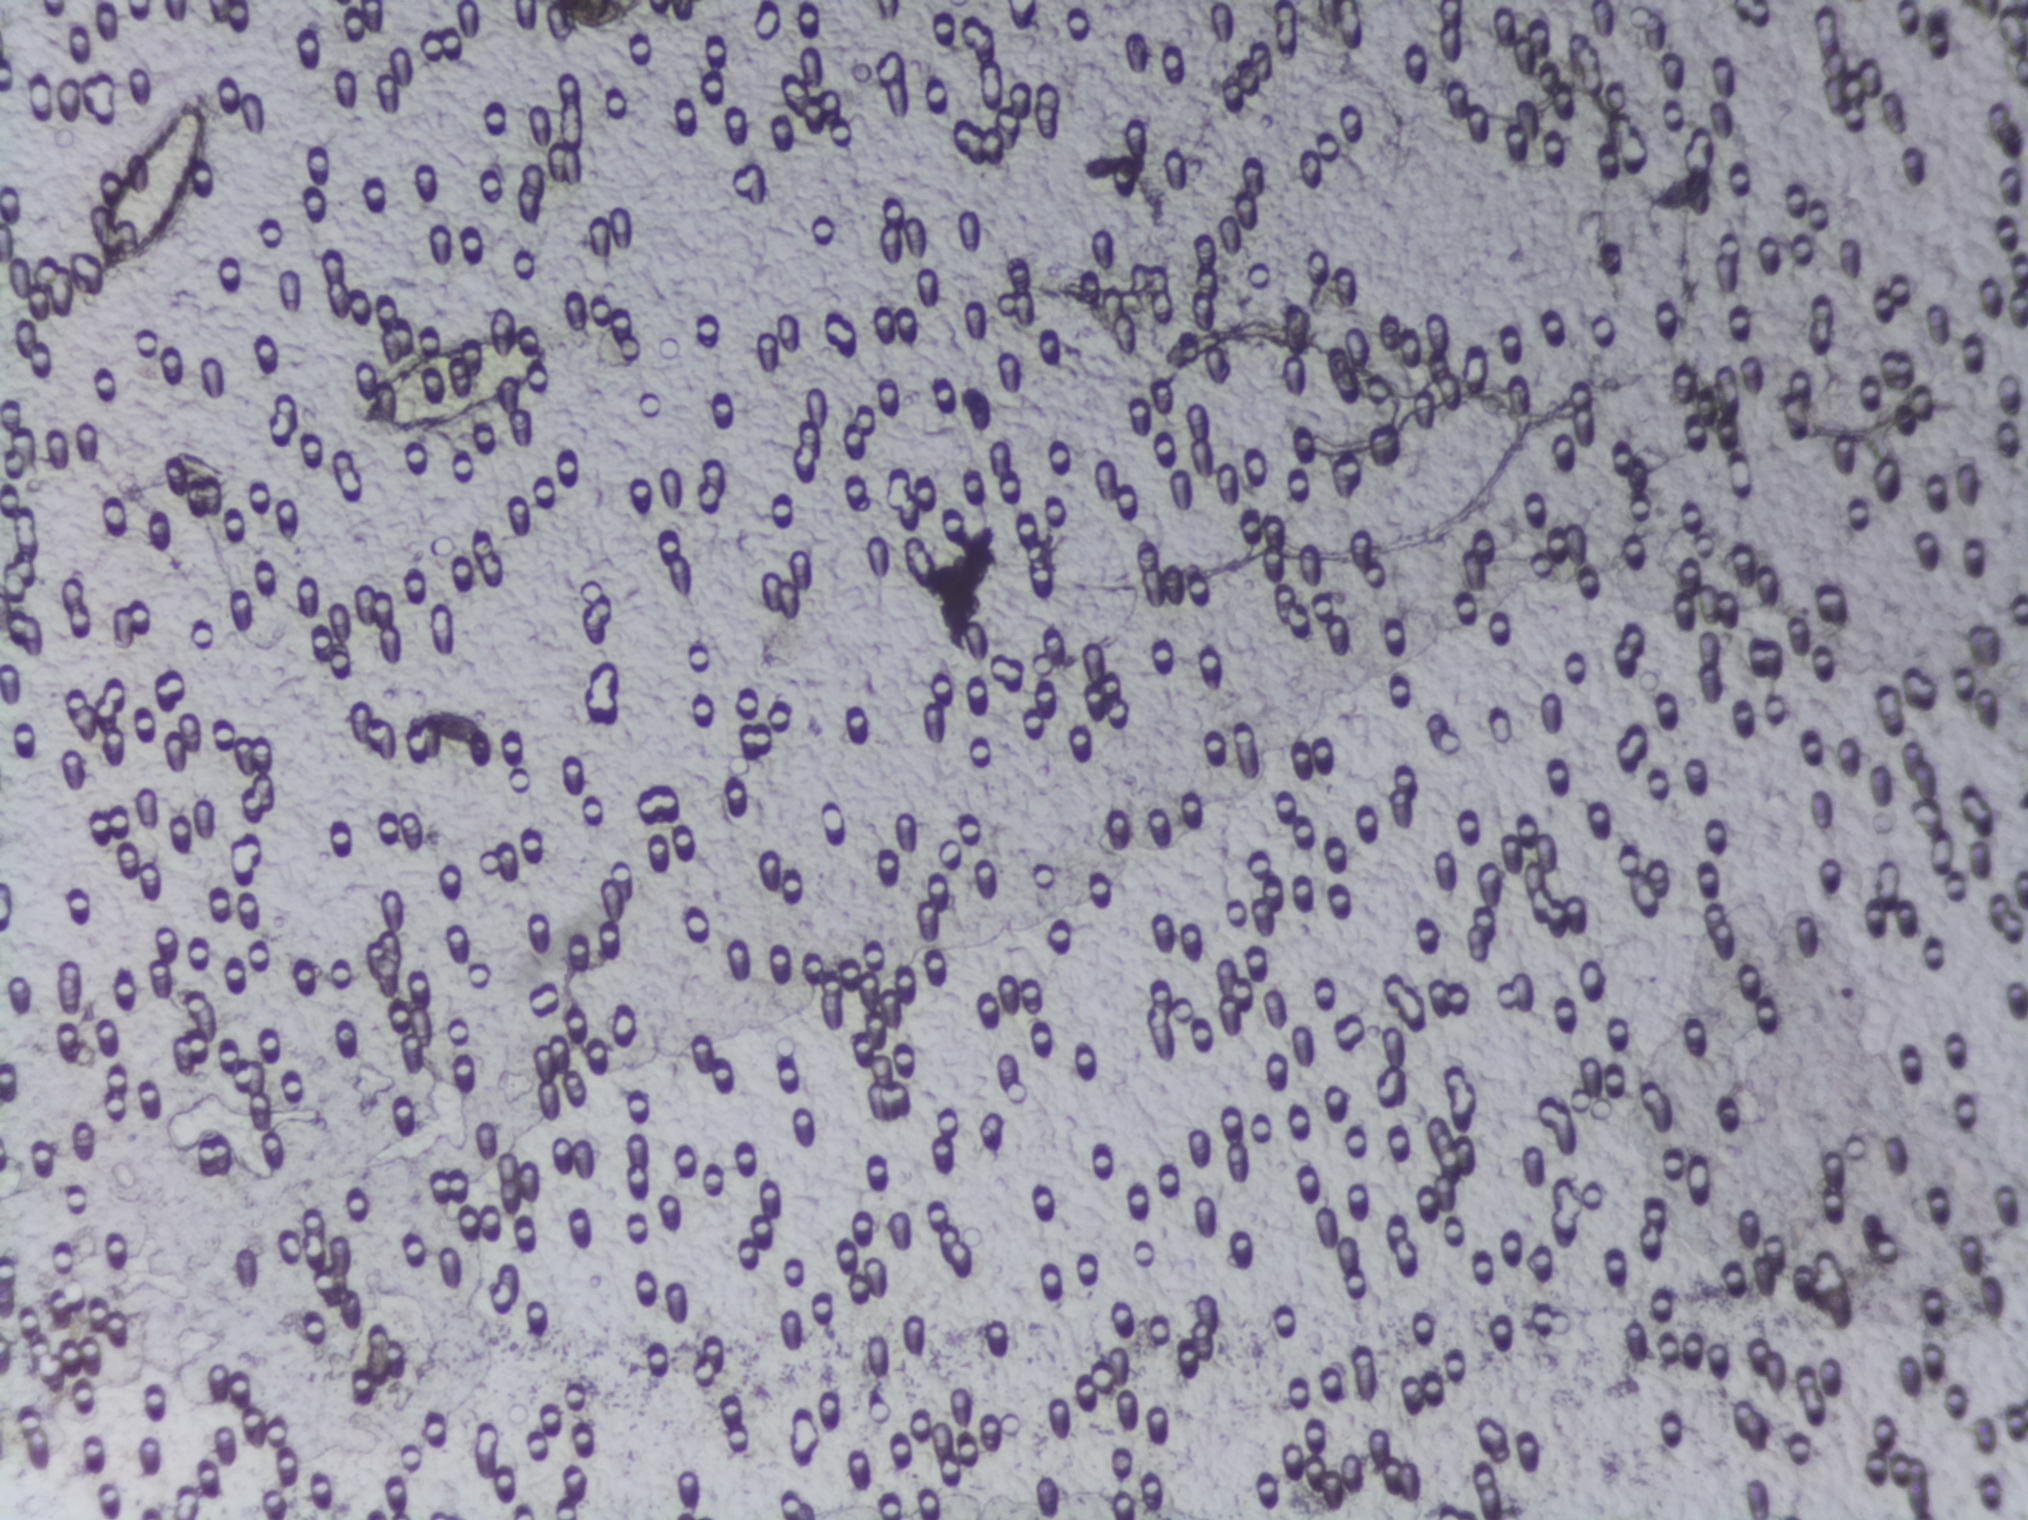
Urine filter membrane photographed through a 4× microscope objective. The image covers about 1.5 × 1.1 mm of the membrane.
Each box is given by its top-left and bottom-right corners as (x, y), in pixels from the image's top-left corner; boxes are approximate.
Schistosoma egg areas, outlined: top-left (93, 96), bottom-right (214, 289); top-left (349, 319), bottom-right (559, 434). An outlined area can hold more than one egg.